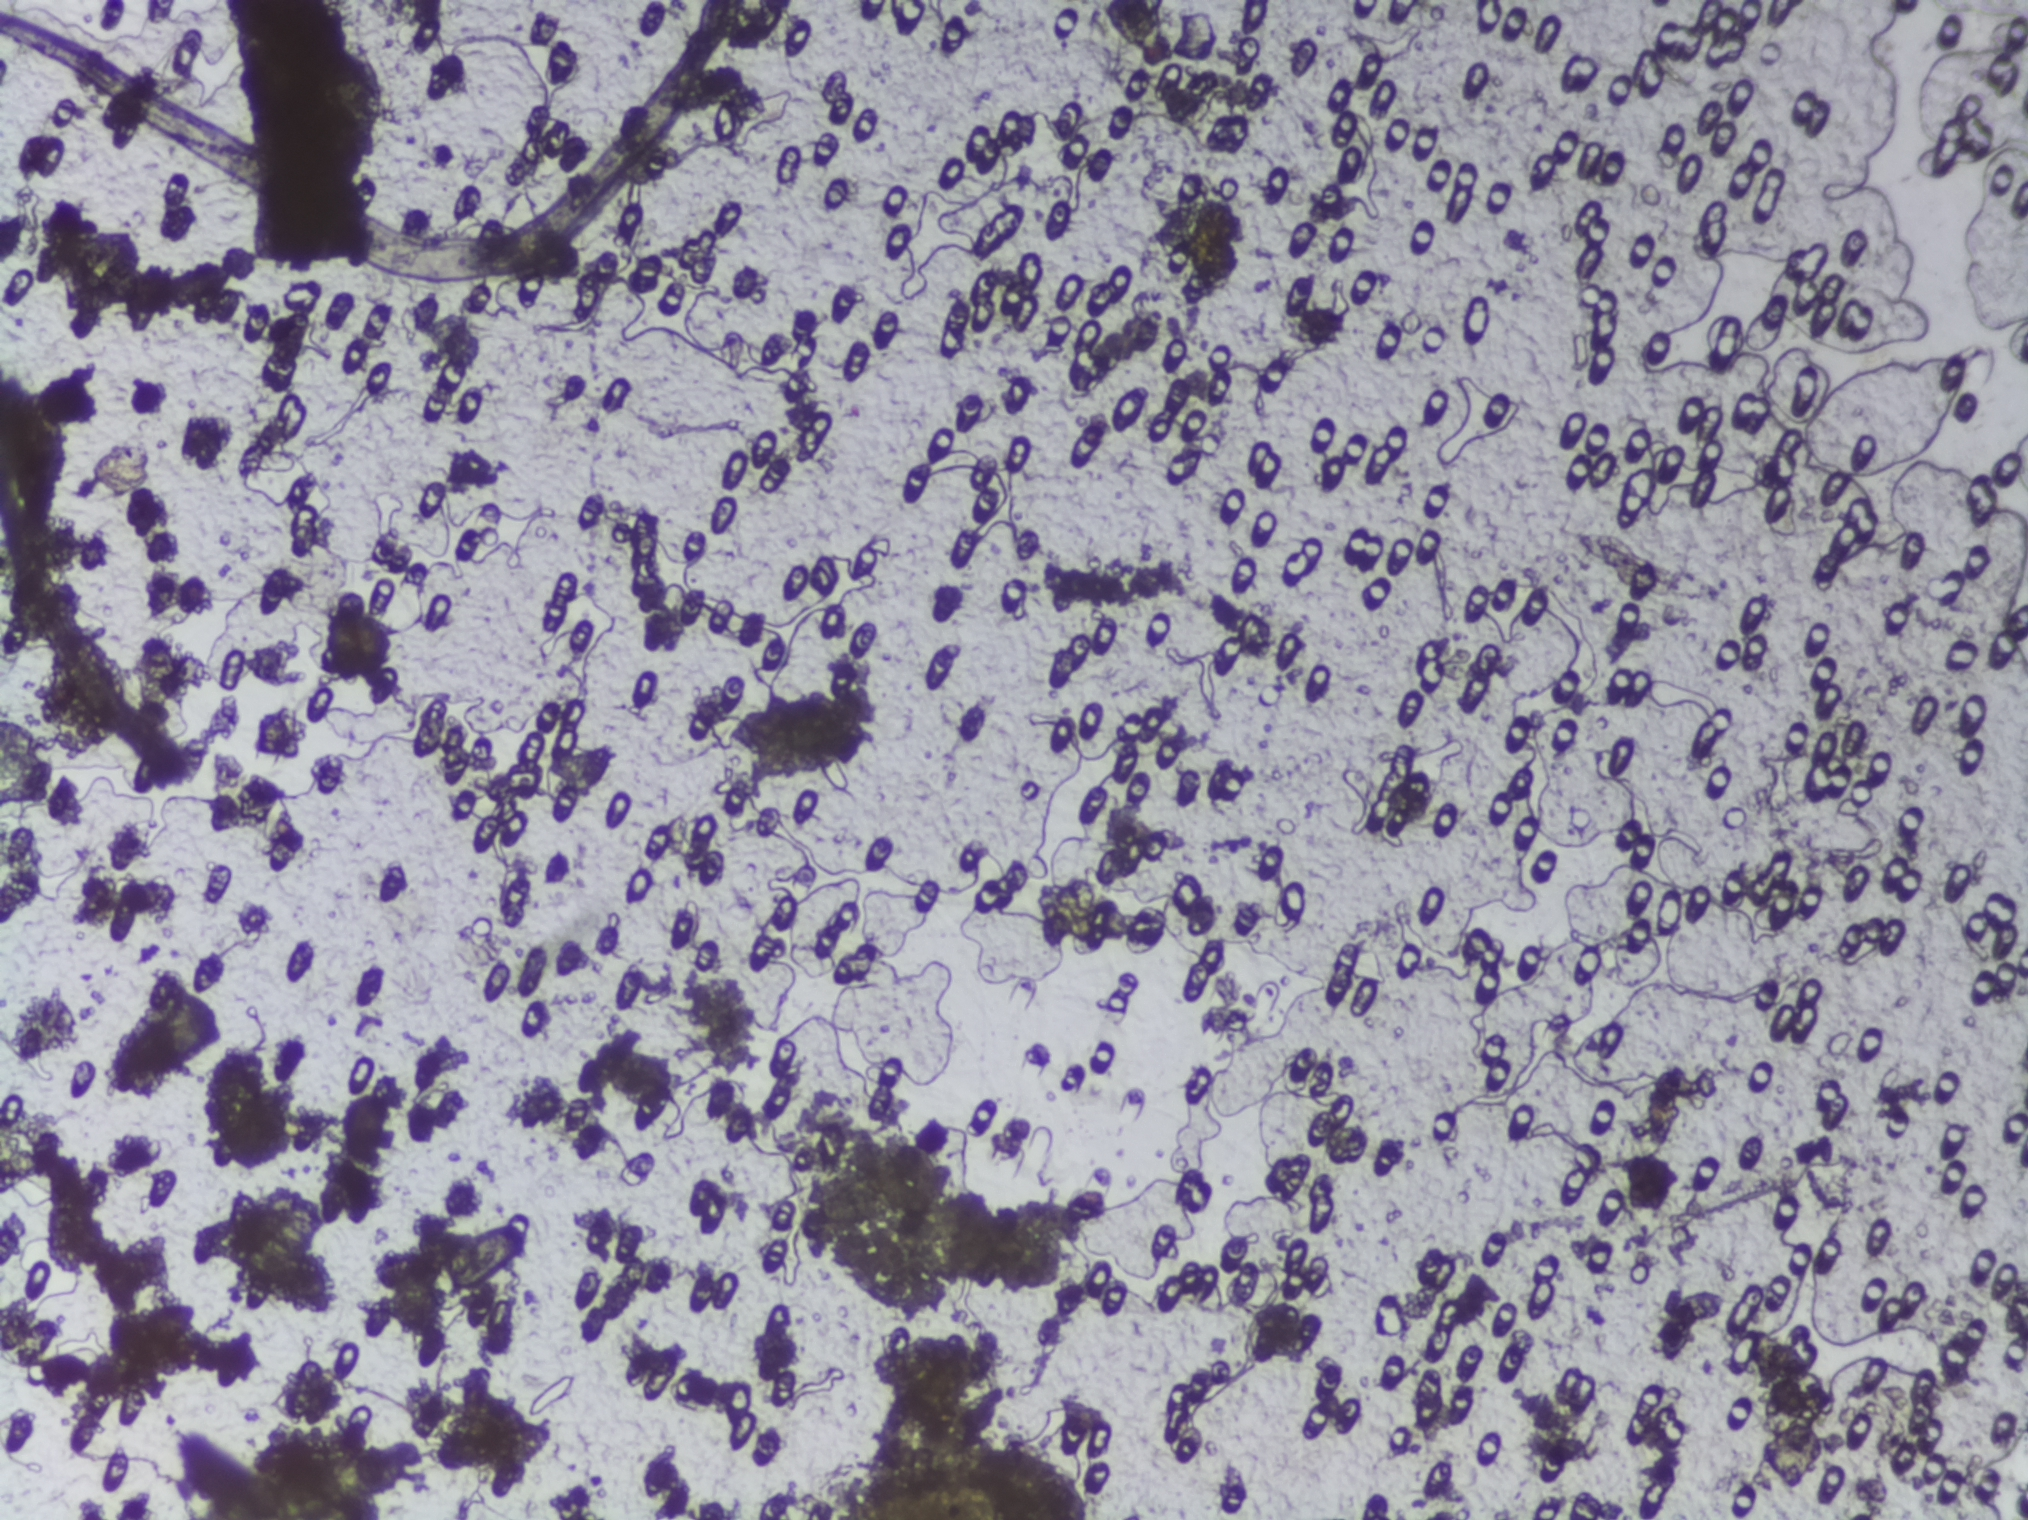
One field of view of a urine filter membrane, 4× objective, 2028 × 1520 pixels. The field of view is about 1.5 mm × 1.1 mm.
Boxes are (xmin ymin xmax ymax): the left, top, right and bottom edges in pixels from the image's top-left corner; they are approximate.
The expert annotation outlines no Schistosoma egg in this image.